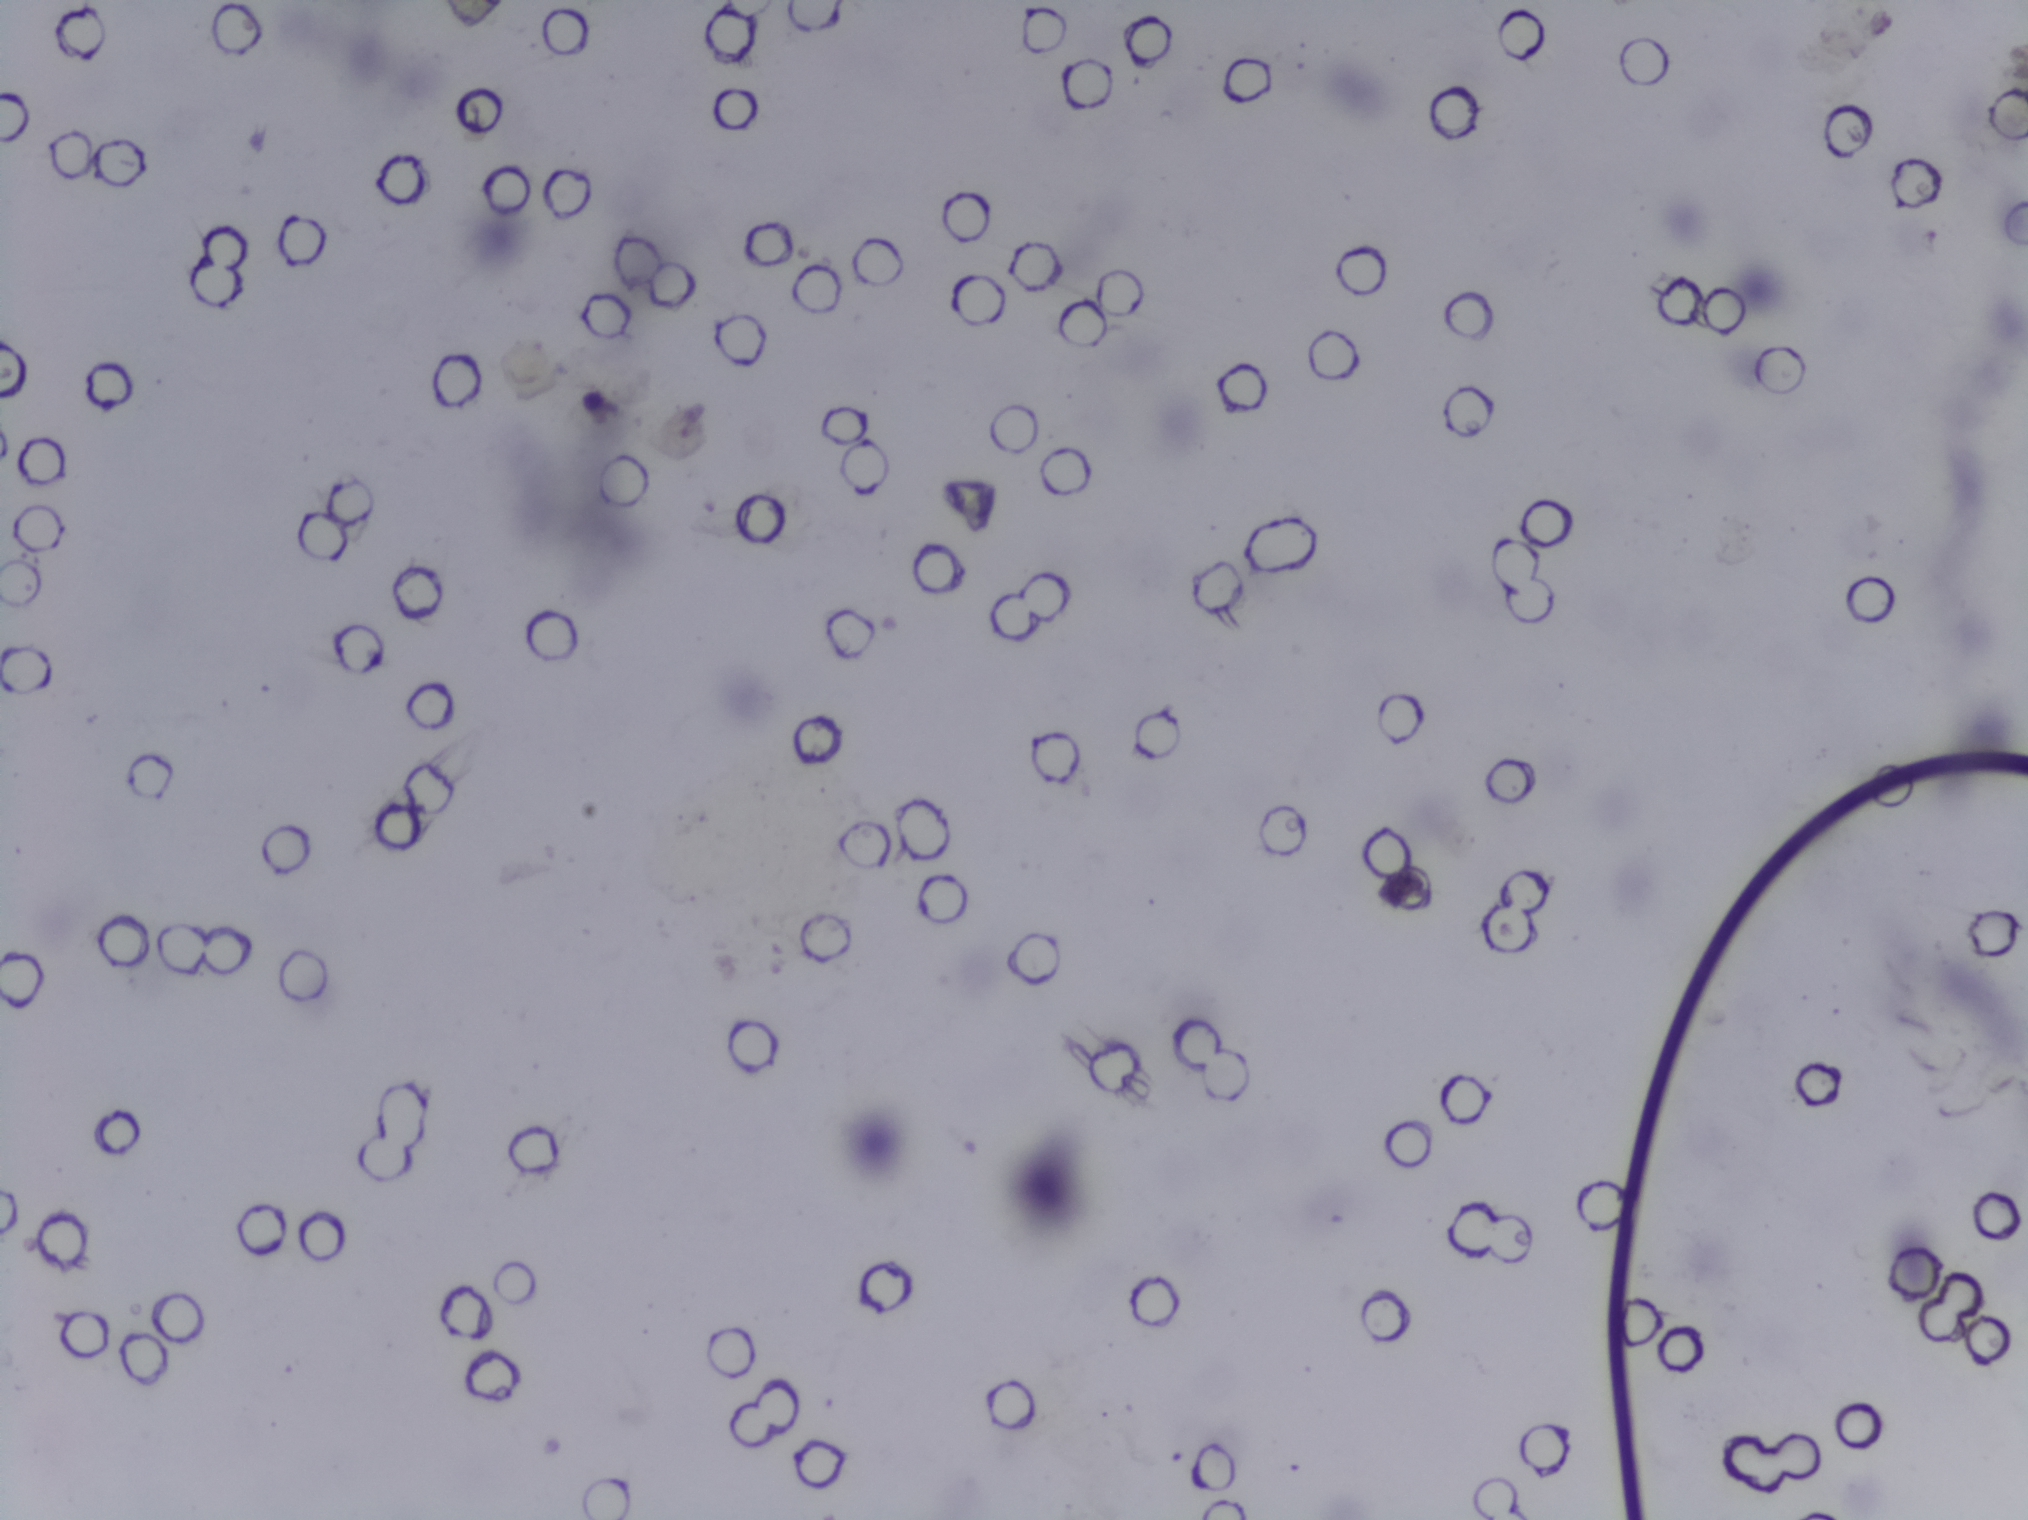
Urine filtration membrane under a 4× objective, photographed by an automated digital microscope.
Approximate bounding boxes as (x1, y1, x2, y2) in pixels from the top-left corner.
The expert annotation outlines no Schistosoma egg in this image.